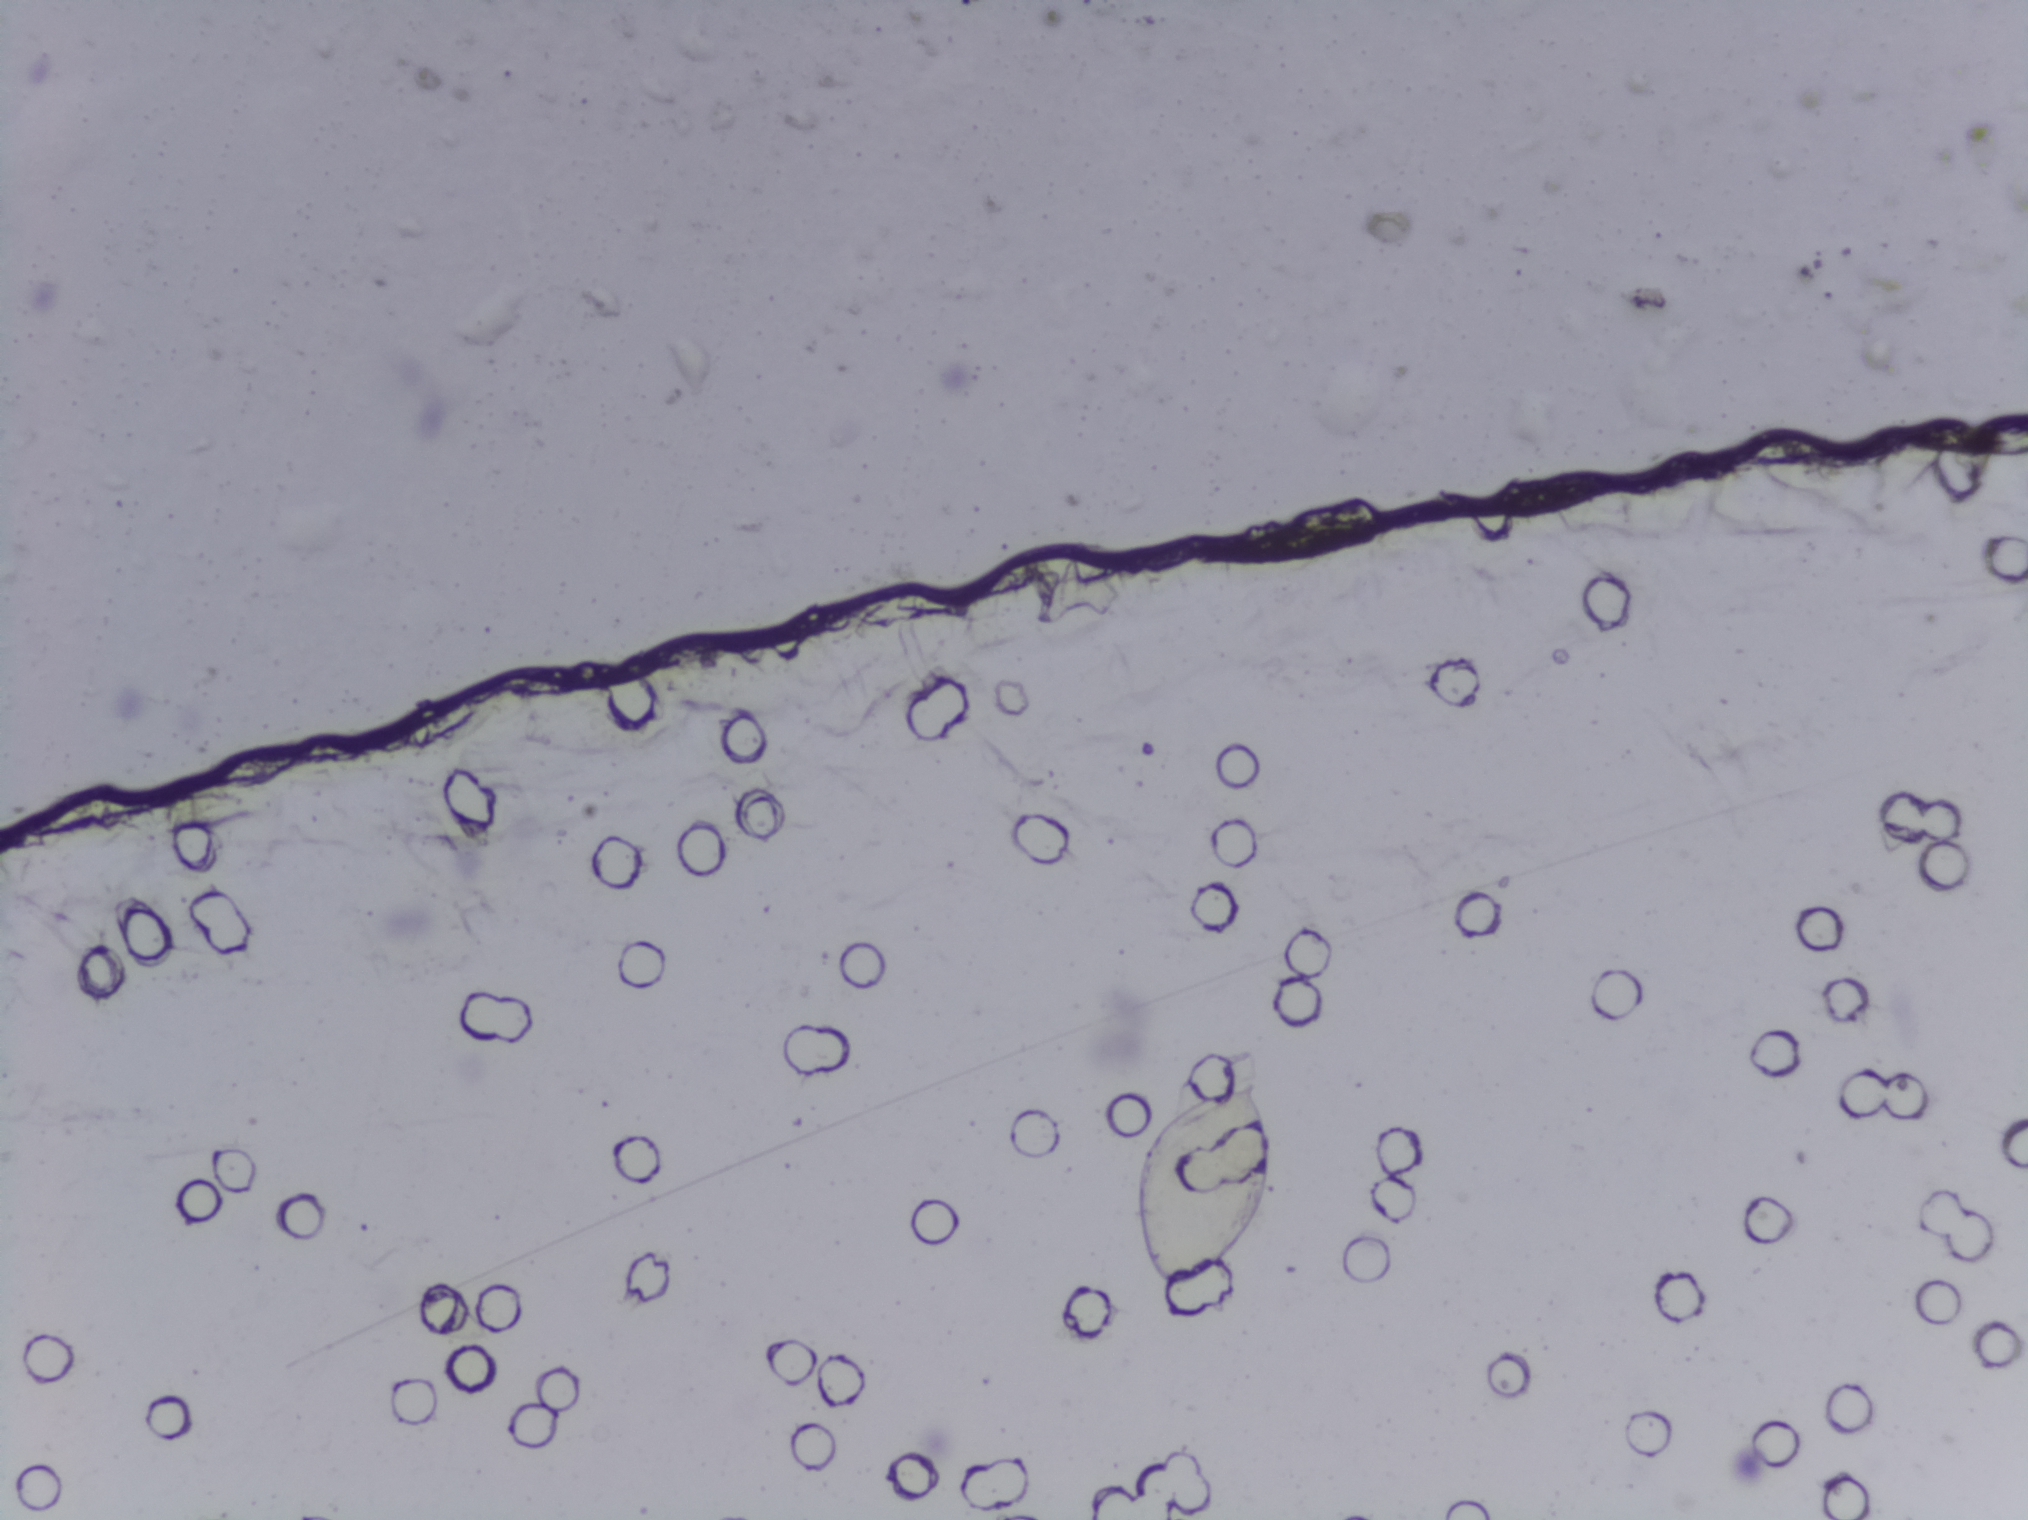
Urine filter membrane photographed through a 4× microscope objective. The image covers about 1.5 × 1.1 mm of the membrane.
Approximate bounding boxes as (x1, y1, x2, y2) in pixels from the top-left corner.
One area of this image is outlined as Schistosoma eggs: (1132, 1072, 1272, 1290). Eggs that touch can end up inside the same outlined area.